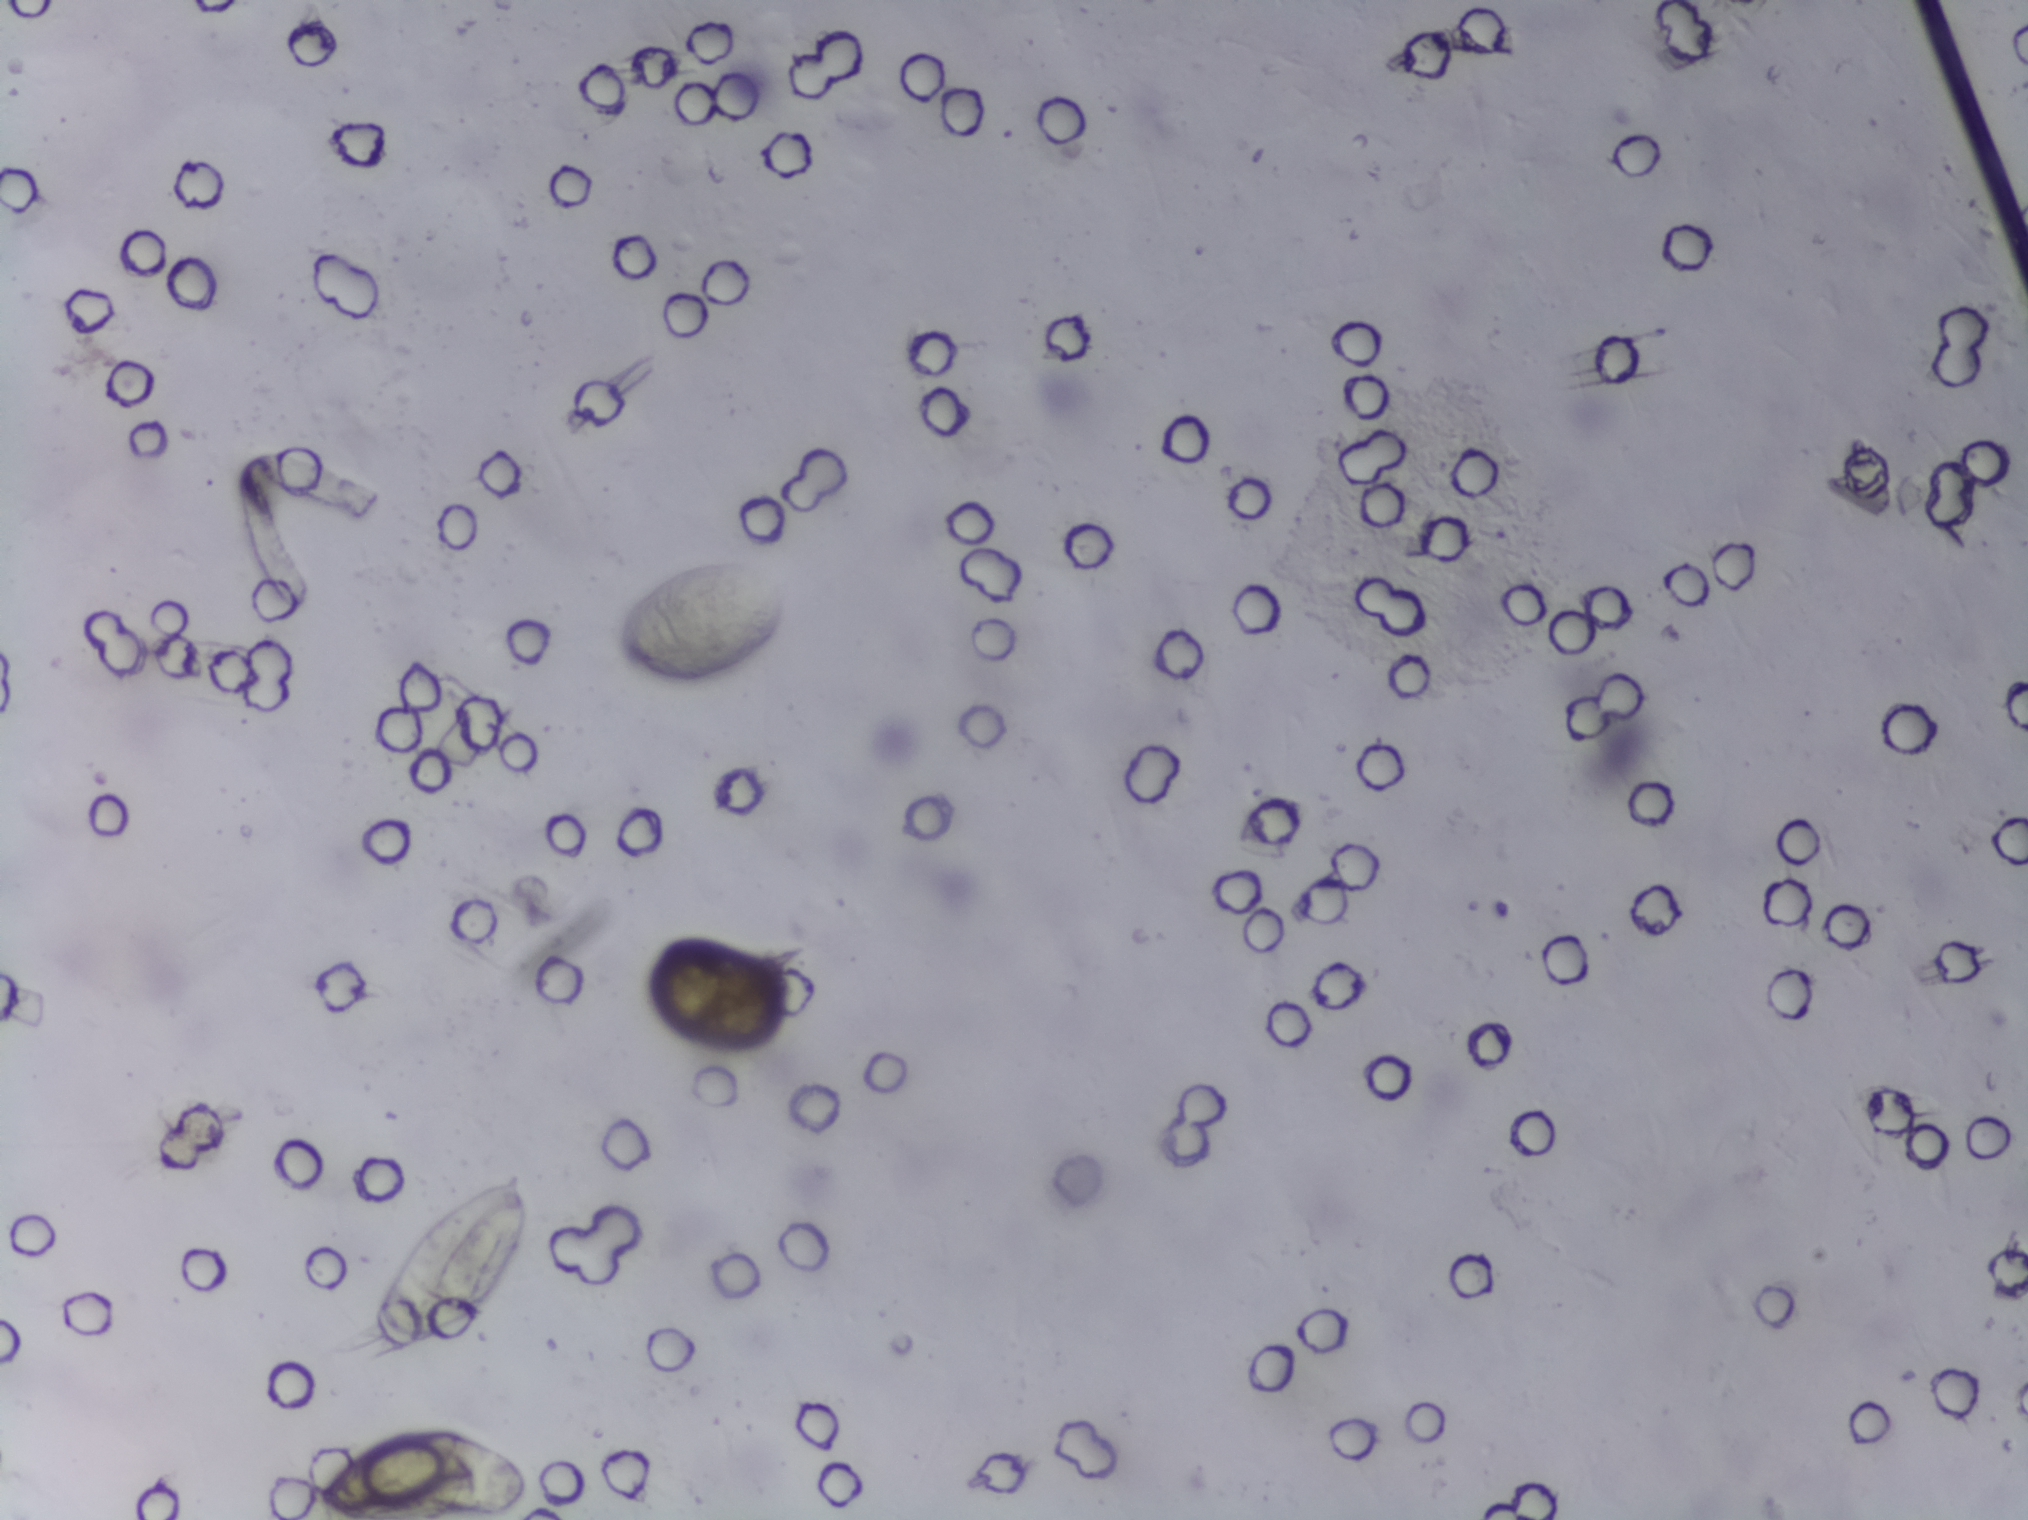
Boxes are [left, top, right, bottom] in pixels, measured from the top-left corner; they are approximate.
Two areas of this image are outlined as Schistosoma eggs, from left to right: [310, 1426, 532, 1519] (reaching the bottom edge of the frame) and [365, 1164, 536, 1357]. The marked pixels themselves, not the boxes around them, cover about 1.2% of the image. A single outlined area may contain several eggs.
Urine filtration membrane under a 4× objective, photographed by an automated digital microscope.